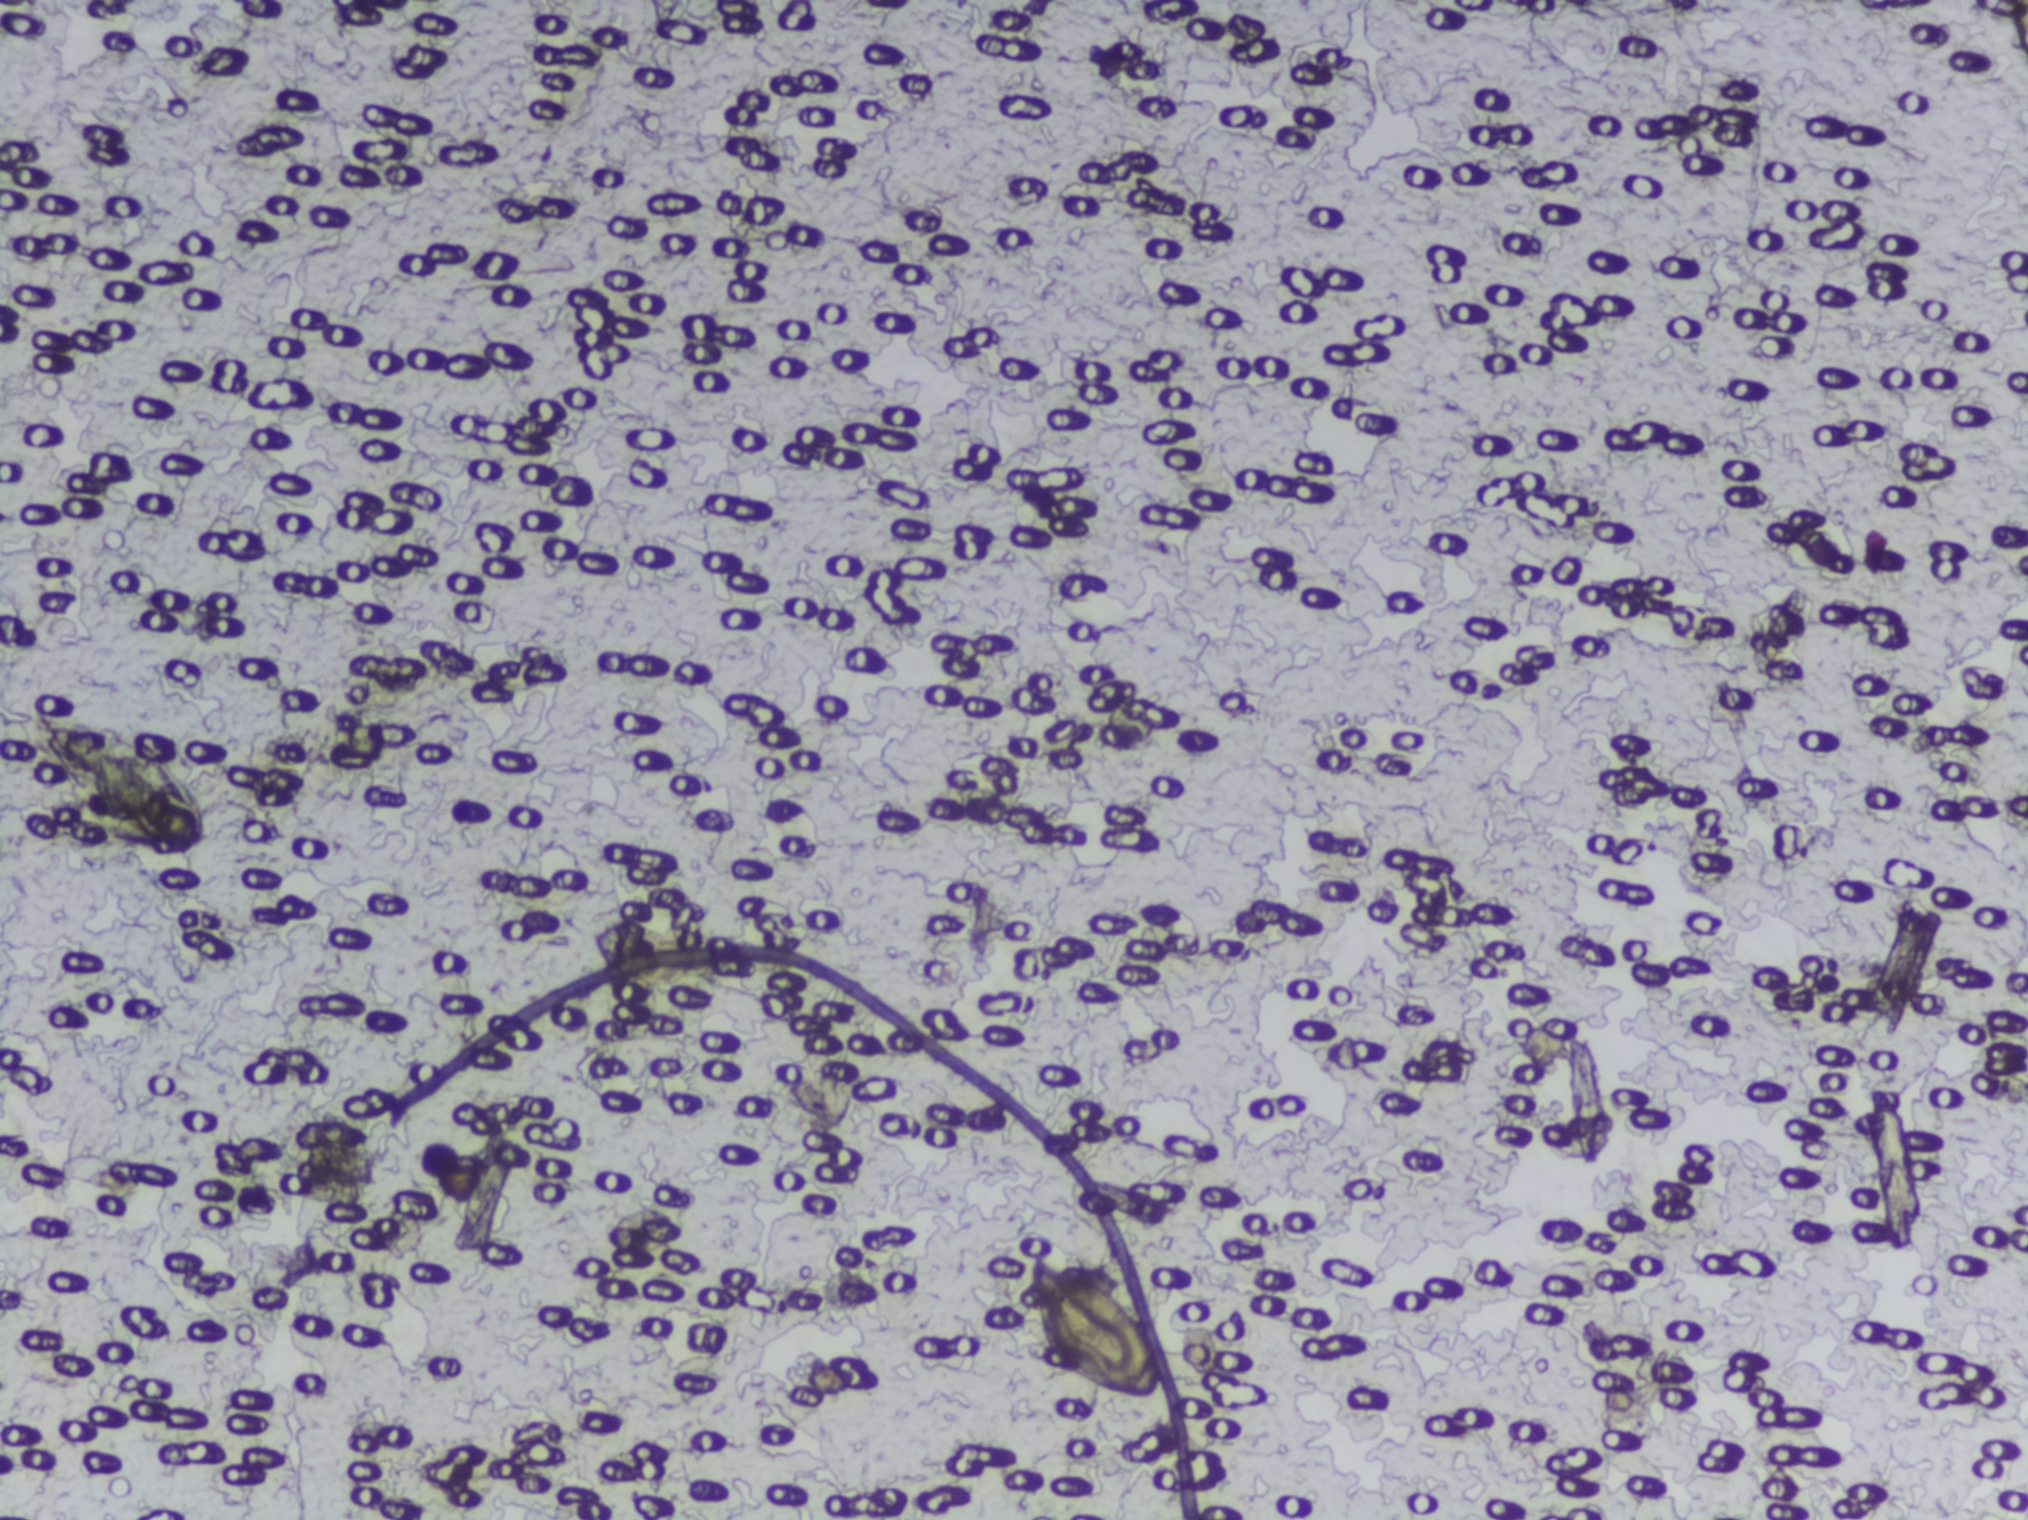
One field of view of a urine filter membrane, 4× objective, 2028 × 1520 pixels. The image covers about 1.5 × 1.1 mm of the membrane.
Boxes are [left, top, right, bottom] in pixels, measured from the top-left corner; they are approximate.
Schistosoma eggs, outlined areas: [28, 706, 210, 862]; [1010, 1240, 1180, 1407]. Eggs that touch can end up inside the same outlined area.